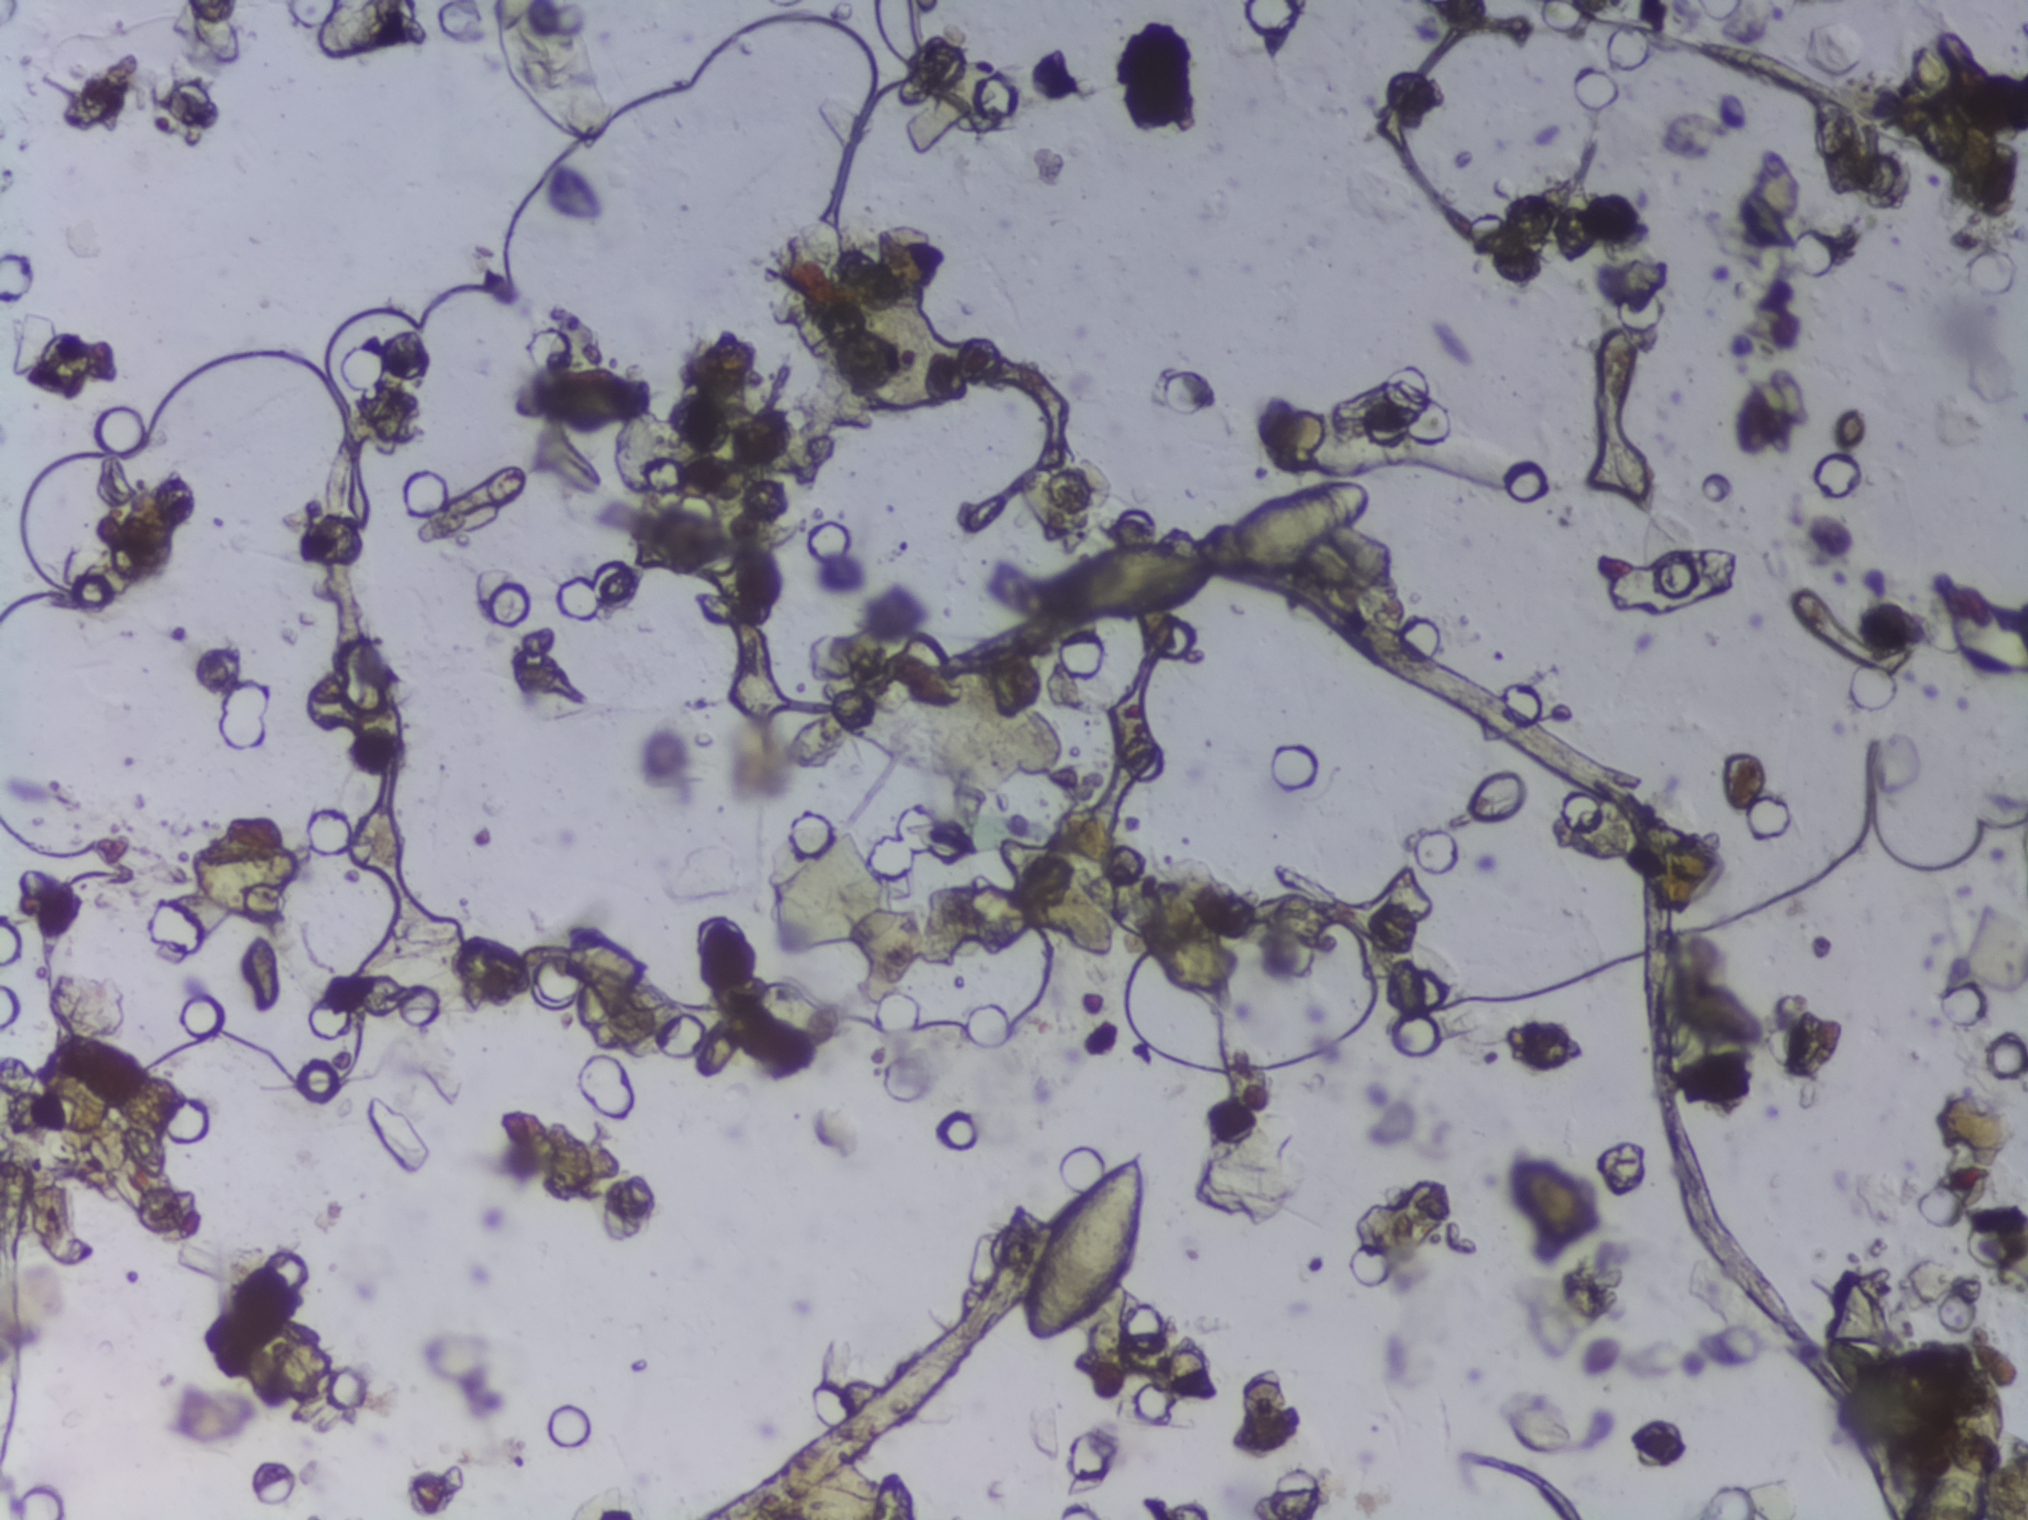
Photomicrograph of a urine filtration membrane, 4× objective.
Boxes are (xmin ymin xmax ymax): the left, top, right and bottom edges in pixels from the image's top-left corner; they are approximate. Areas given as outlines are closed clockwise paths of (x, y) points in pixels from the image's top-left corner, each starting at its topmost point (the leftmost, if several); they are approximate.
Findings: three areas outlined as Schistosoma eggs. Locations: box (xmin=482 ymin=0 xmax=623 ymax=151) (reaching the top edge of the frame); box (xmin=1022 ymin=1140 xmax=1168 ymax=1350); outline (1326, 478), (1364, 478), (1376, 501), (1366, 530), (1329, 554), (1294, 567), (1217, 579), (1197, 595), (1134, 619), (1049, 622), (1022, 615), (1013, 602), (1012, 589), (1020, 581), (1084, 550), (1146, 535), (1191, 541), (1226, 516), (1267, 507). A single outlined area may contain several eggs.